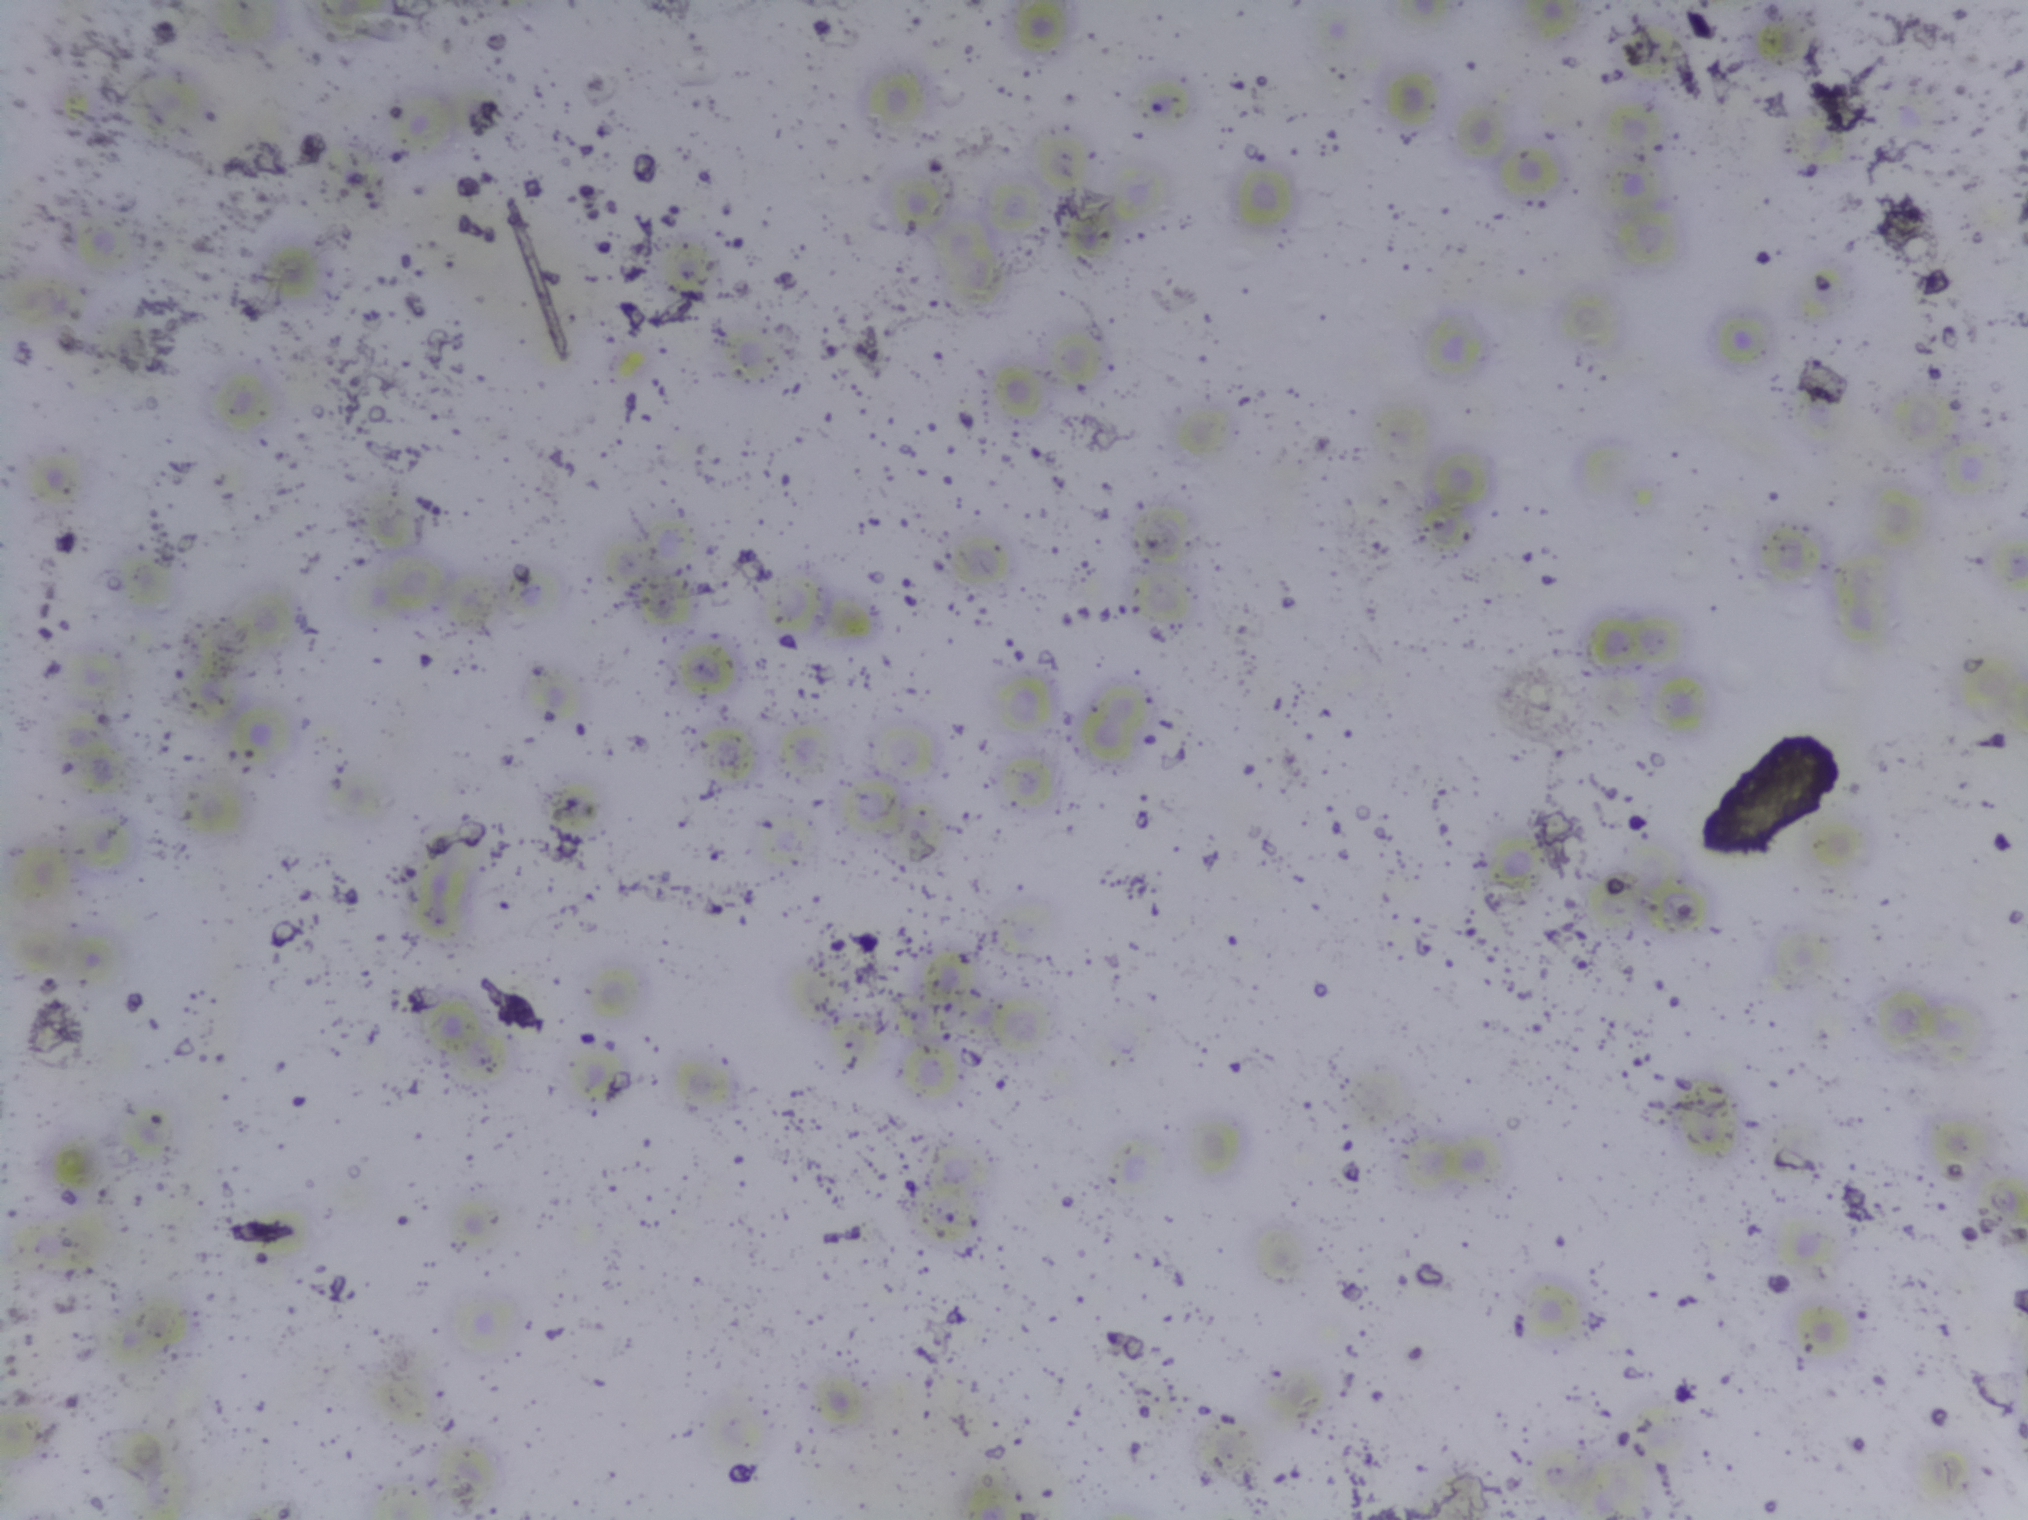
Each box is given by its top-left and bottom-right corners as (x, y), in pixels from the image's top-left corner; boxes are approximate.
No Schistosoma egg is outlined in this image's expert annotation.
Urine filter membrane photographed through a 4× microscope objective. Field of view: about 1.5 mm wide and 1.1 mm high.